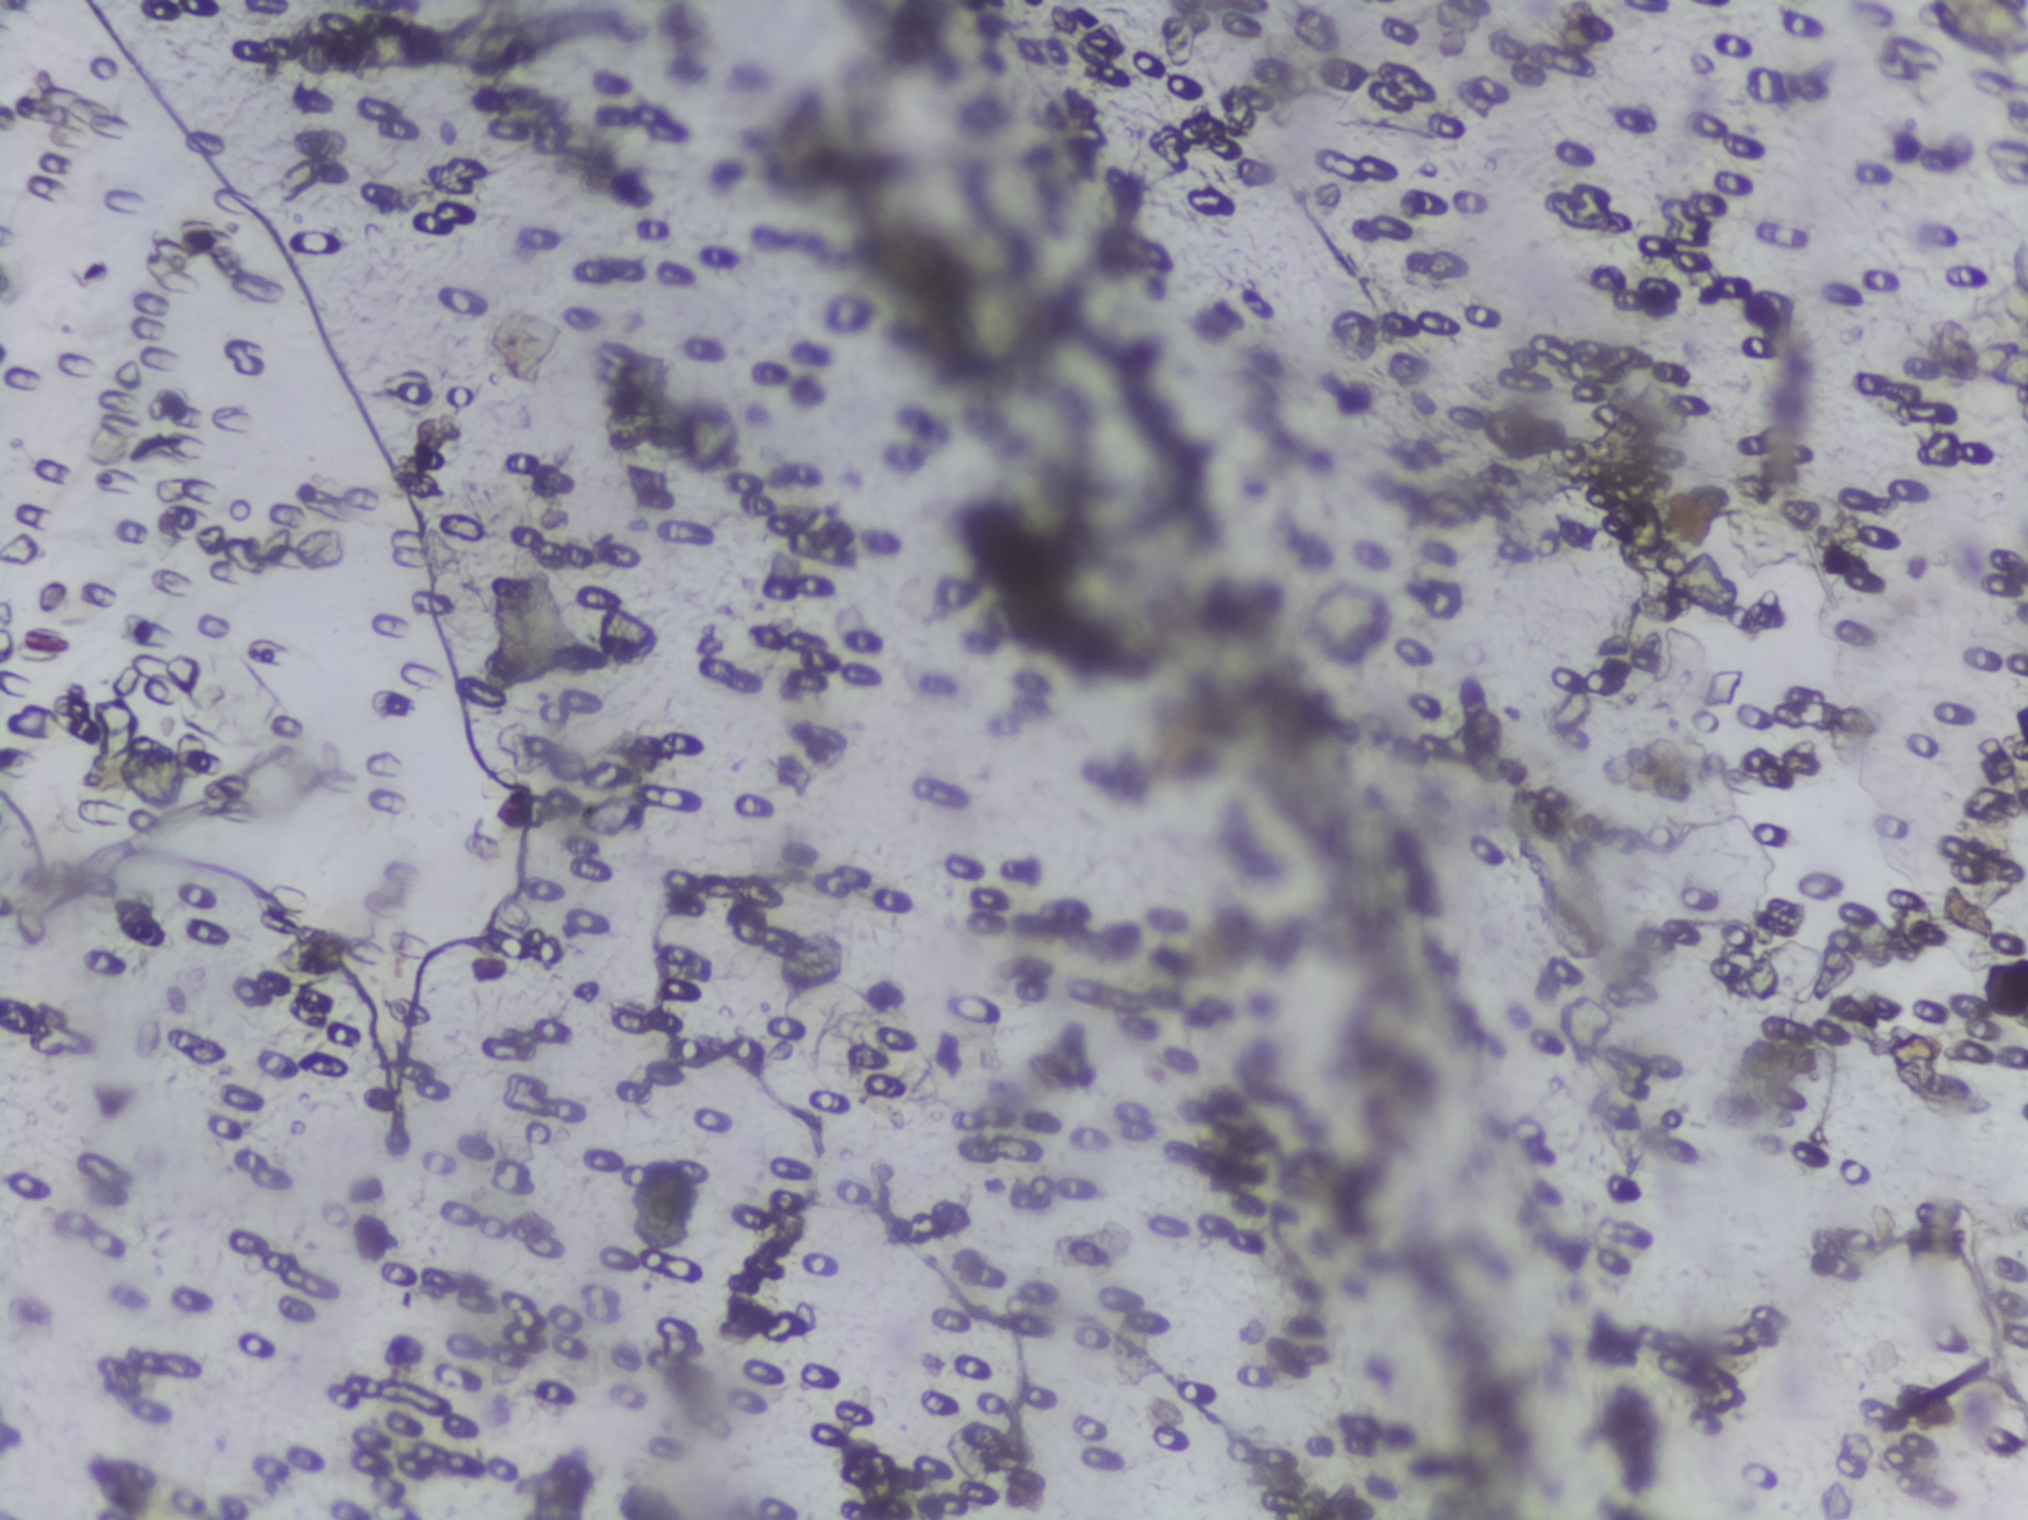
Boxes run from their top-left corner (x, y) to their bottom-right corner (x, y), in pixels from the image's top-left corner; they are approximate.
No area of this image was outlined as a Schistosoma egg.
Urine filter membrane photographed through a 4× microscope objective.